Microscope photograph (4× objective) of a membrane that a urine sample was filtered through. Field of view: about 1.5 mm wide and 1.1 mm high.
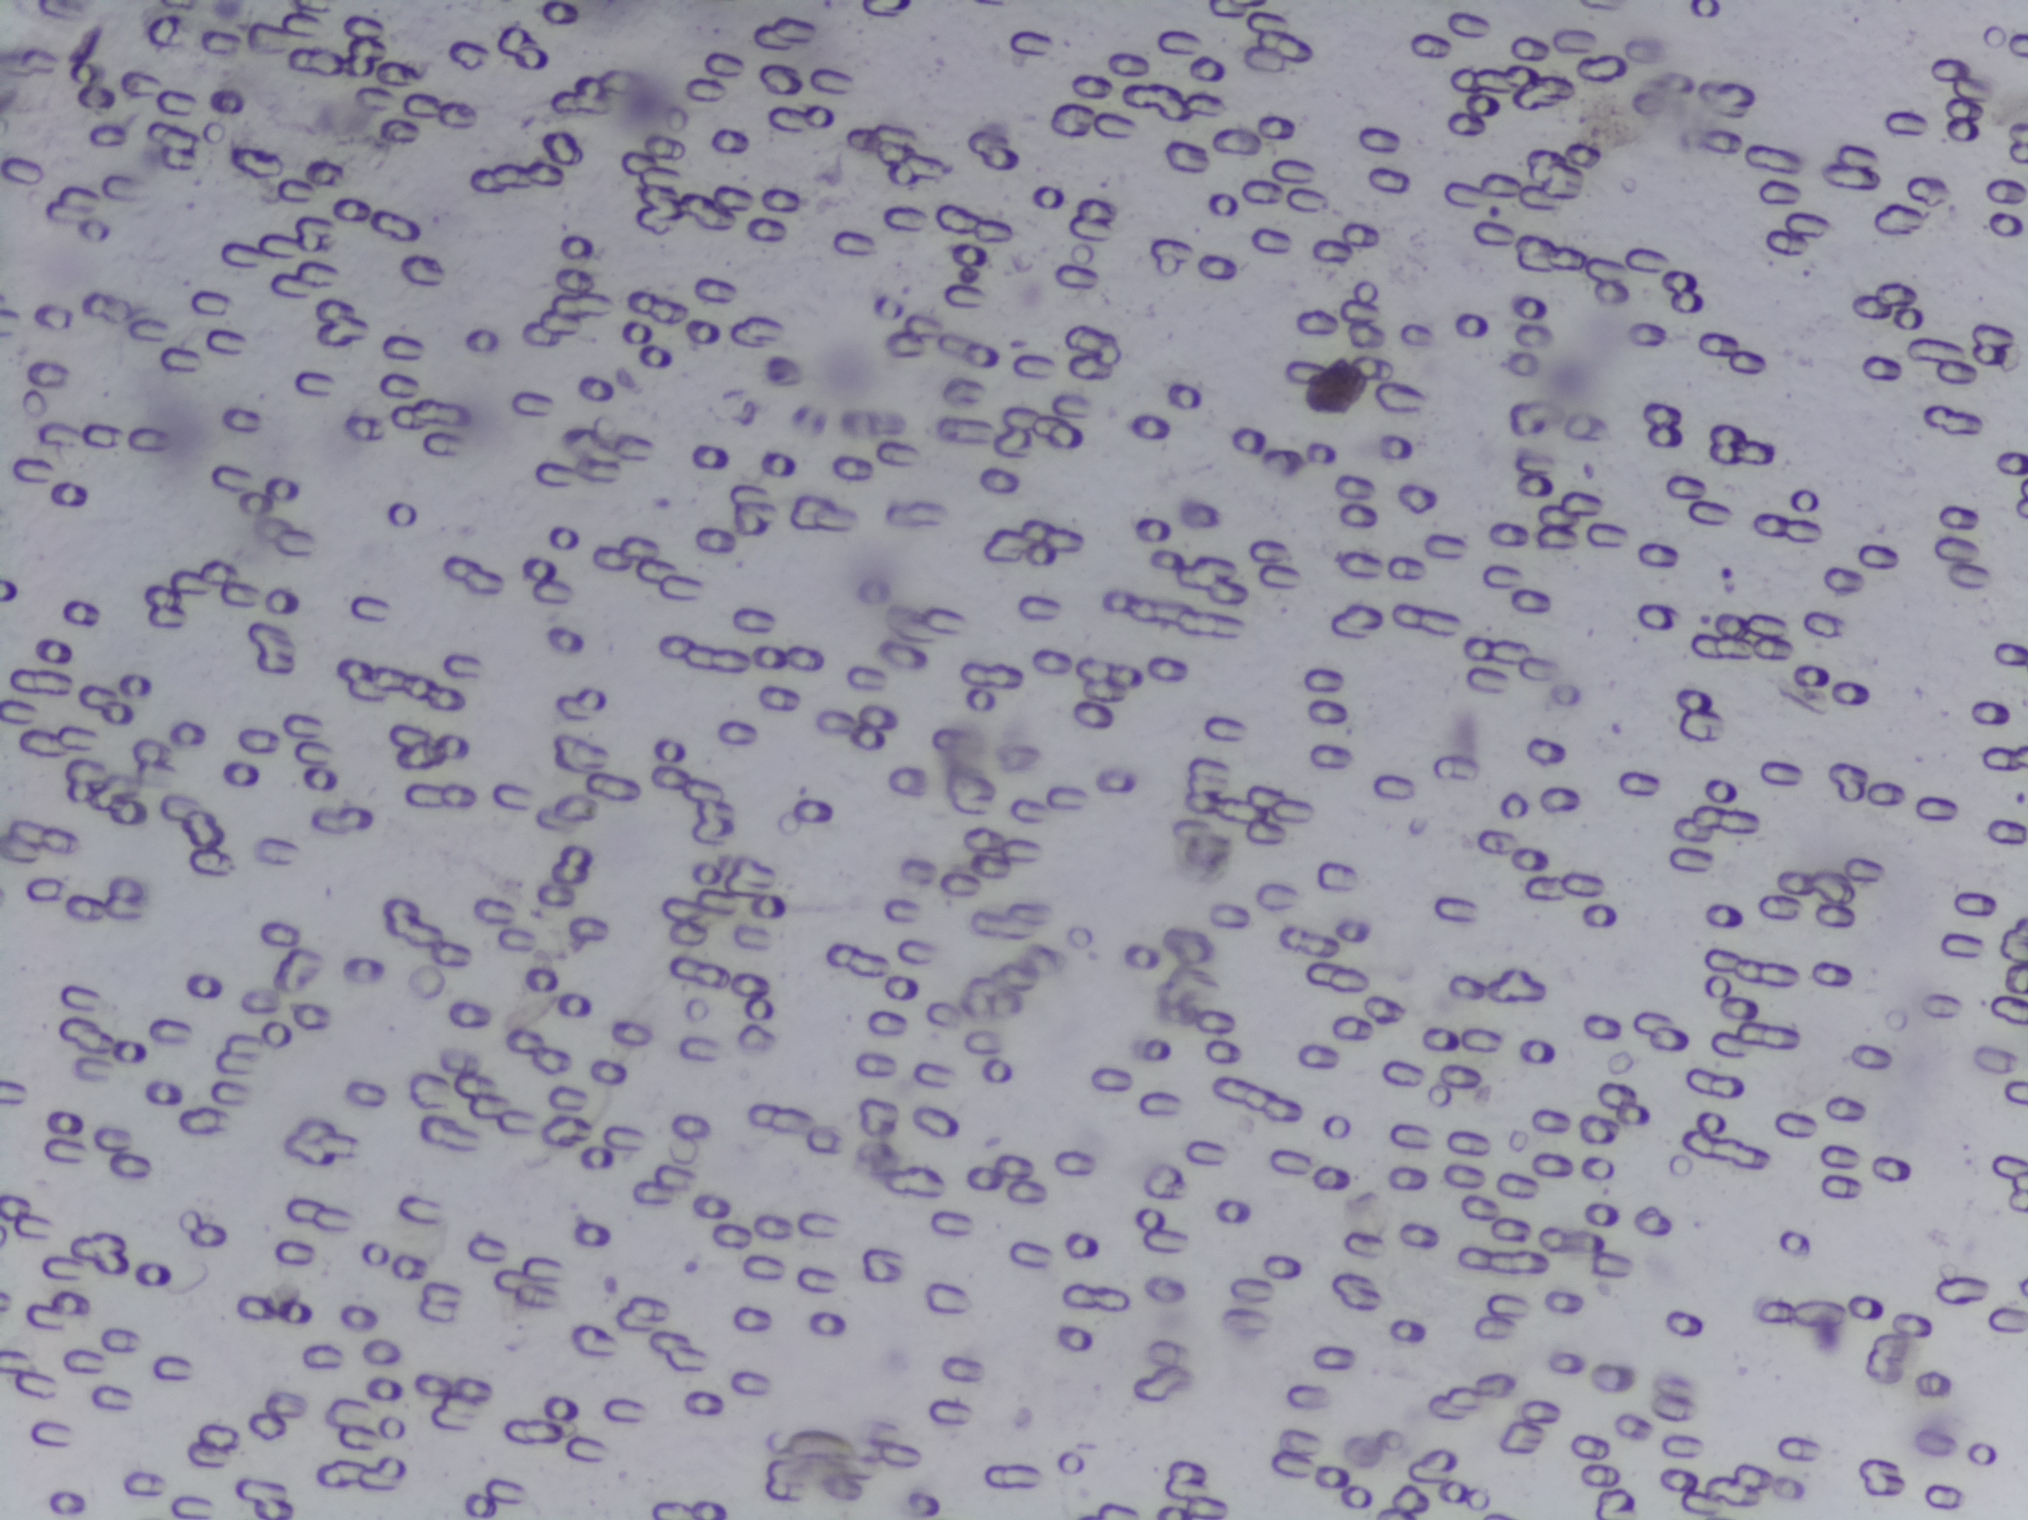
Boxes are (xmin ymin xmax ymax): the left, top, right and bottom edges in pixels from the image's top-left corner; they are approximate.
The expert annotation marks no Schistosoma egg in this field of view.